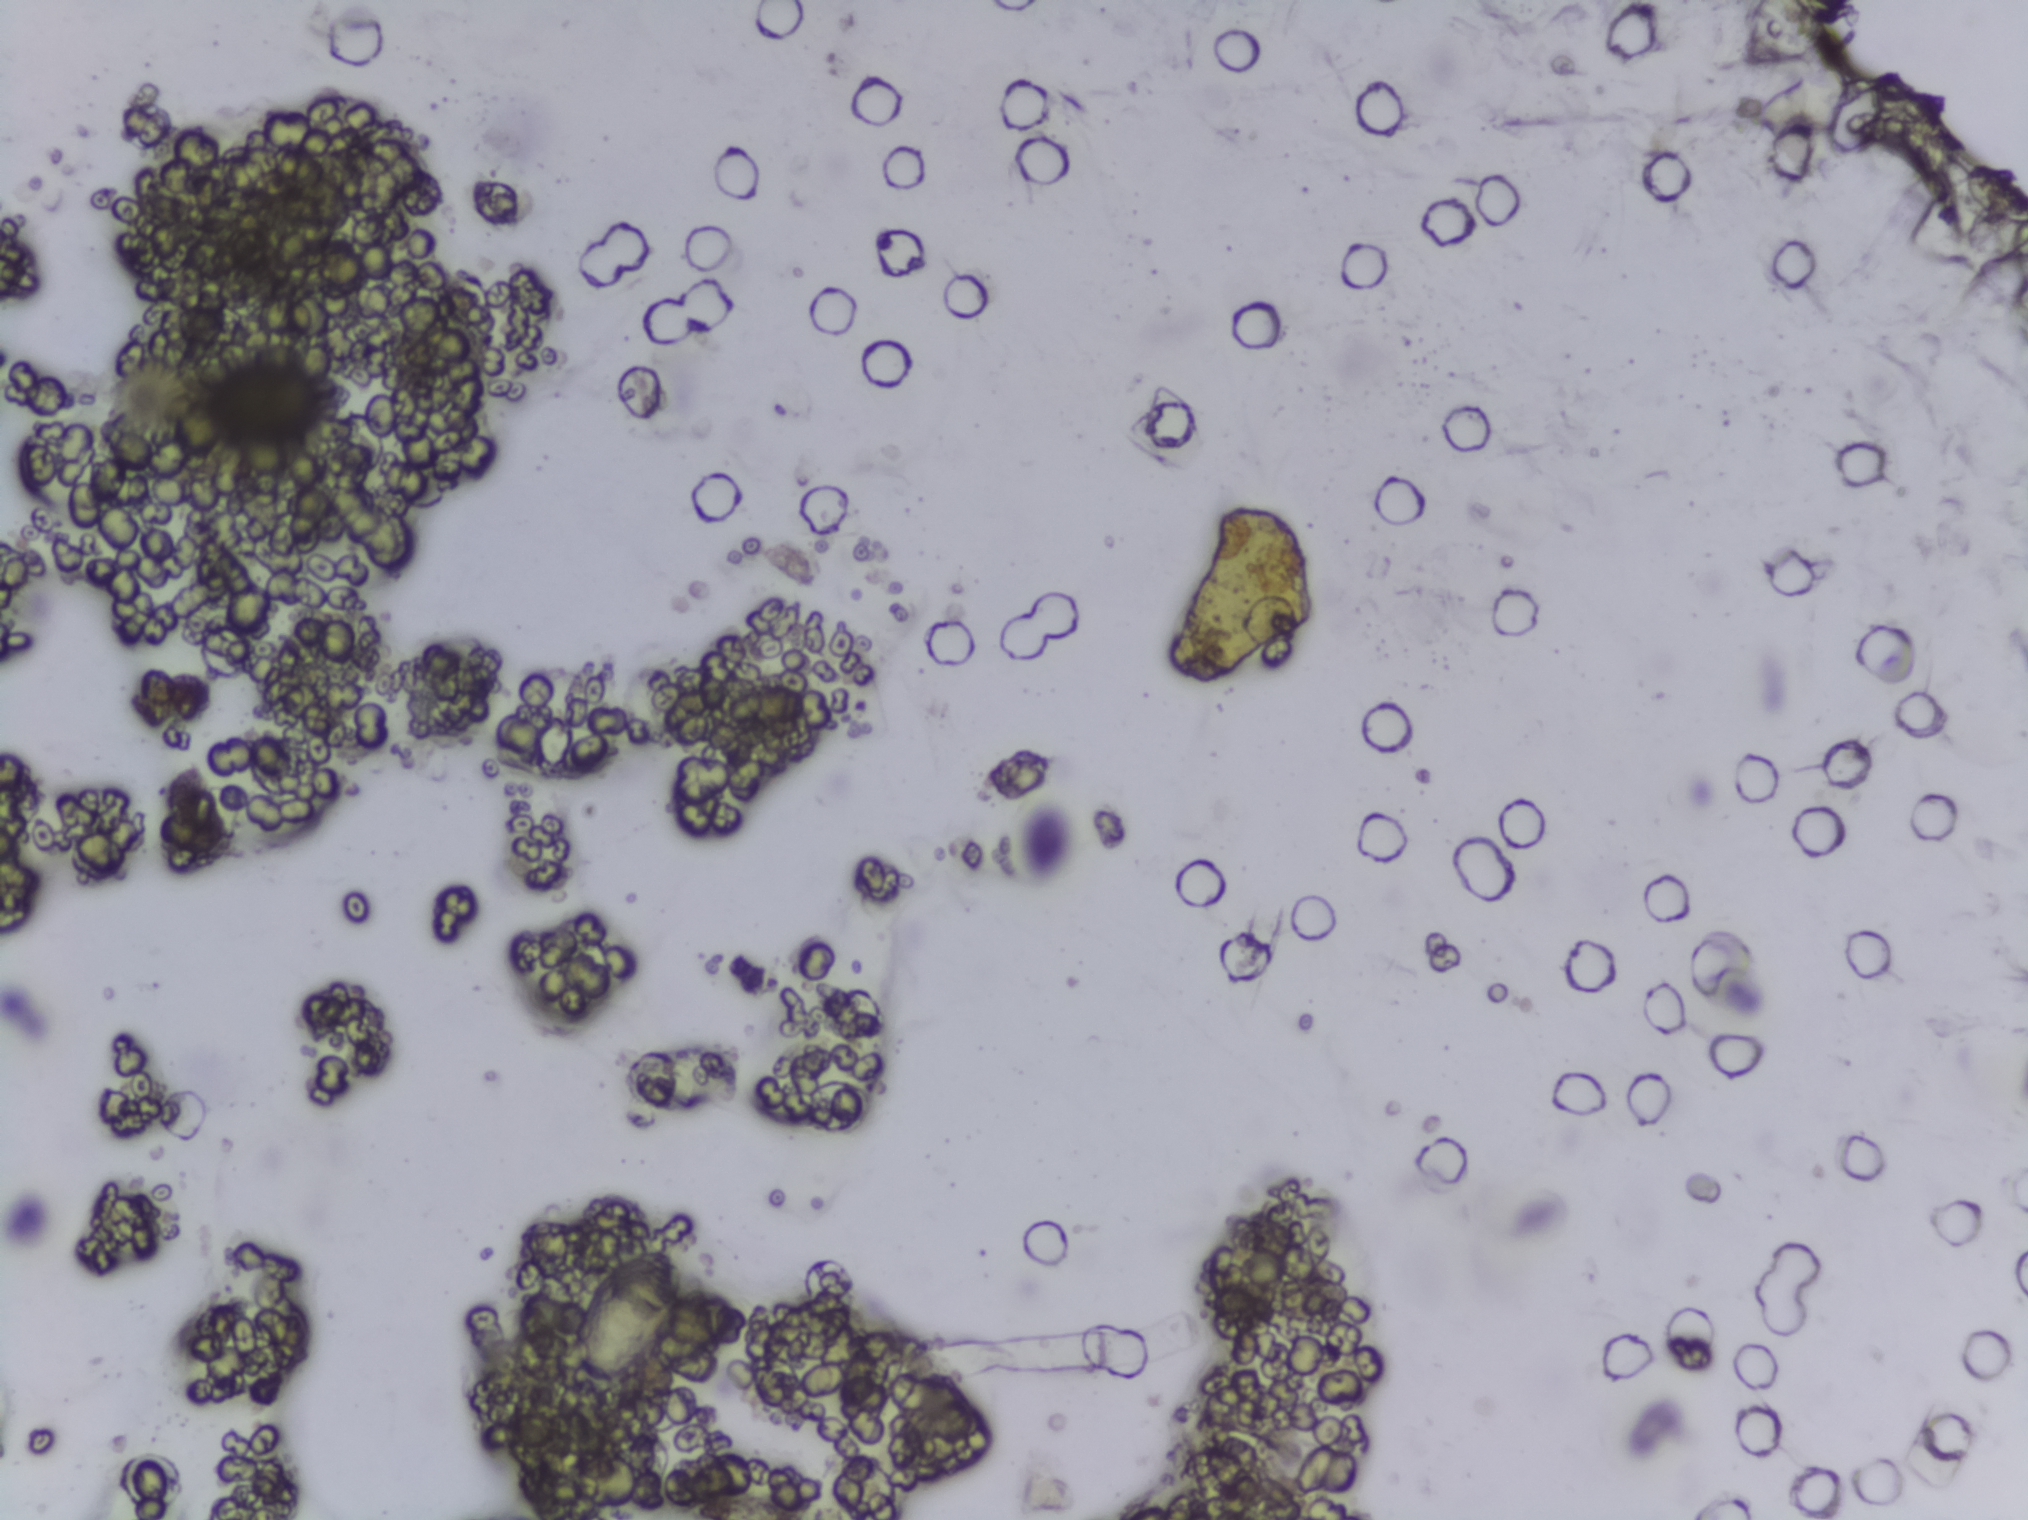
Urine filter membrane photographed through a 4× microscope objective.
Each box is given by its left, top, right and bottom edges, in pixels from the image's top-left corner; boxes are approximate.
The expert annotation outlines Schistosoma eggs at (left=575, top=1246, right=678, bottom=1387). Eggs that touch can end up inside the same outlined area.